Photograph from an automated digital microscope: urine filter membrane, 4× objective.
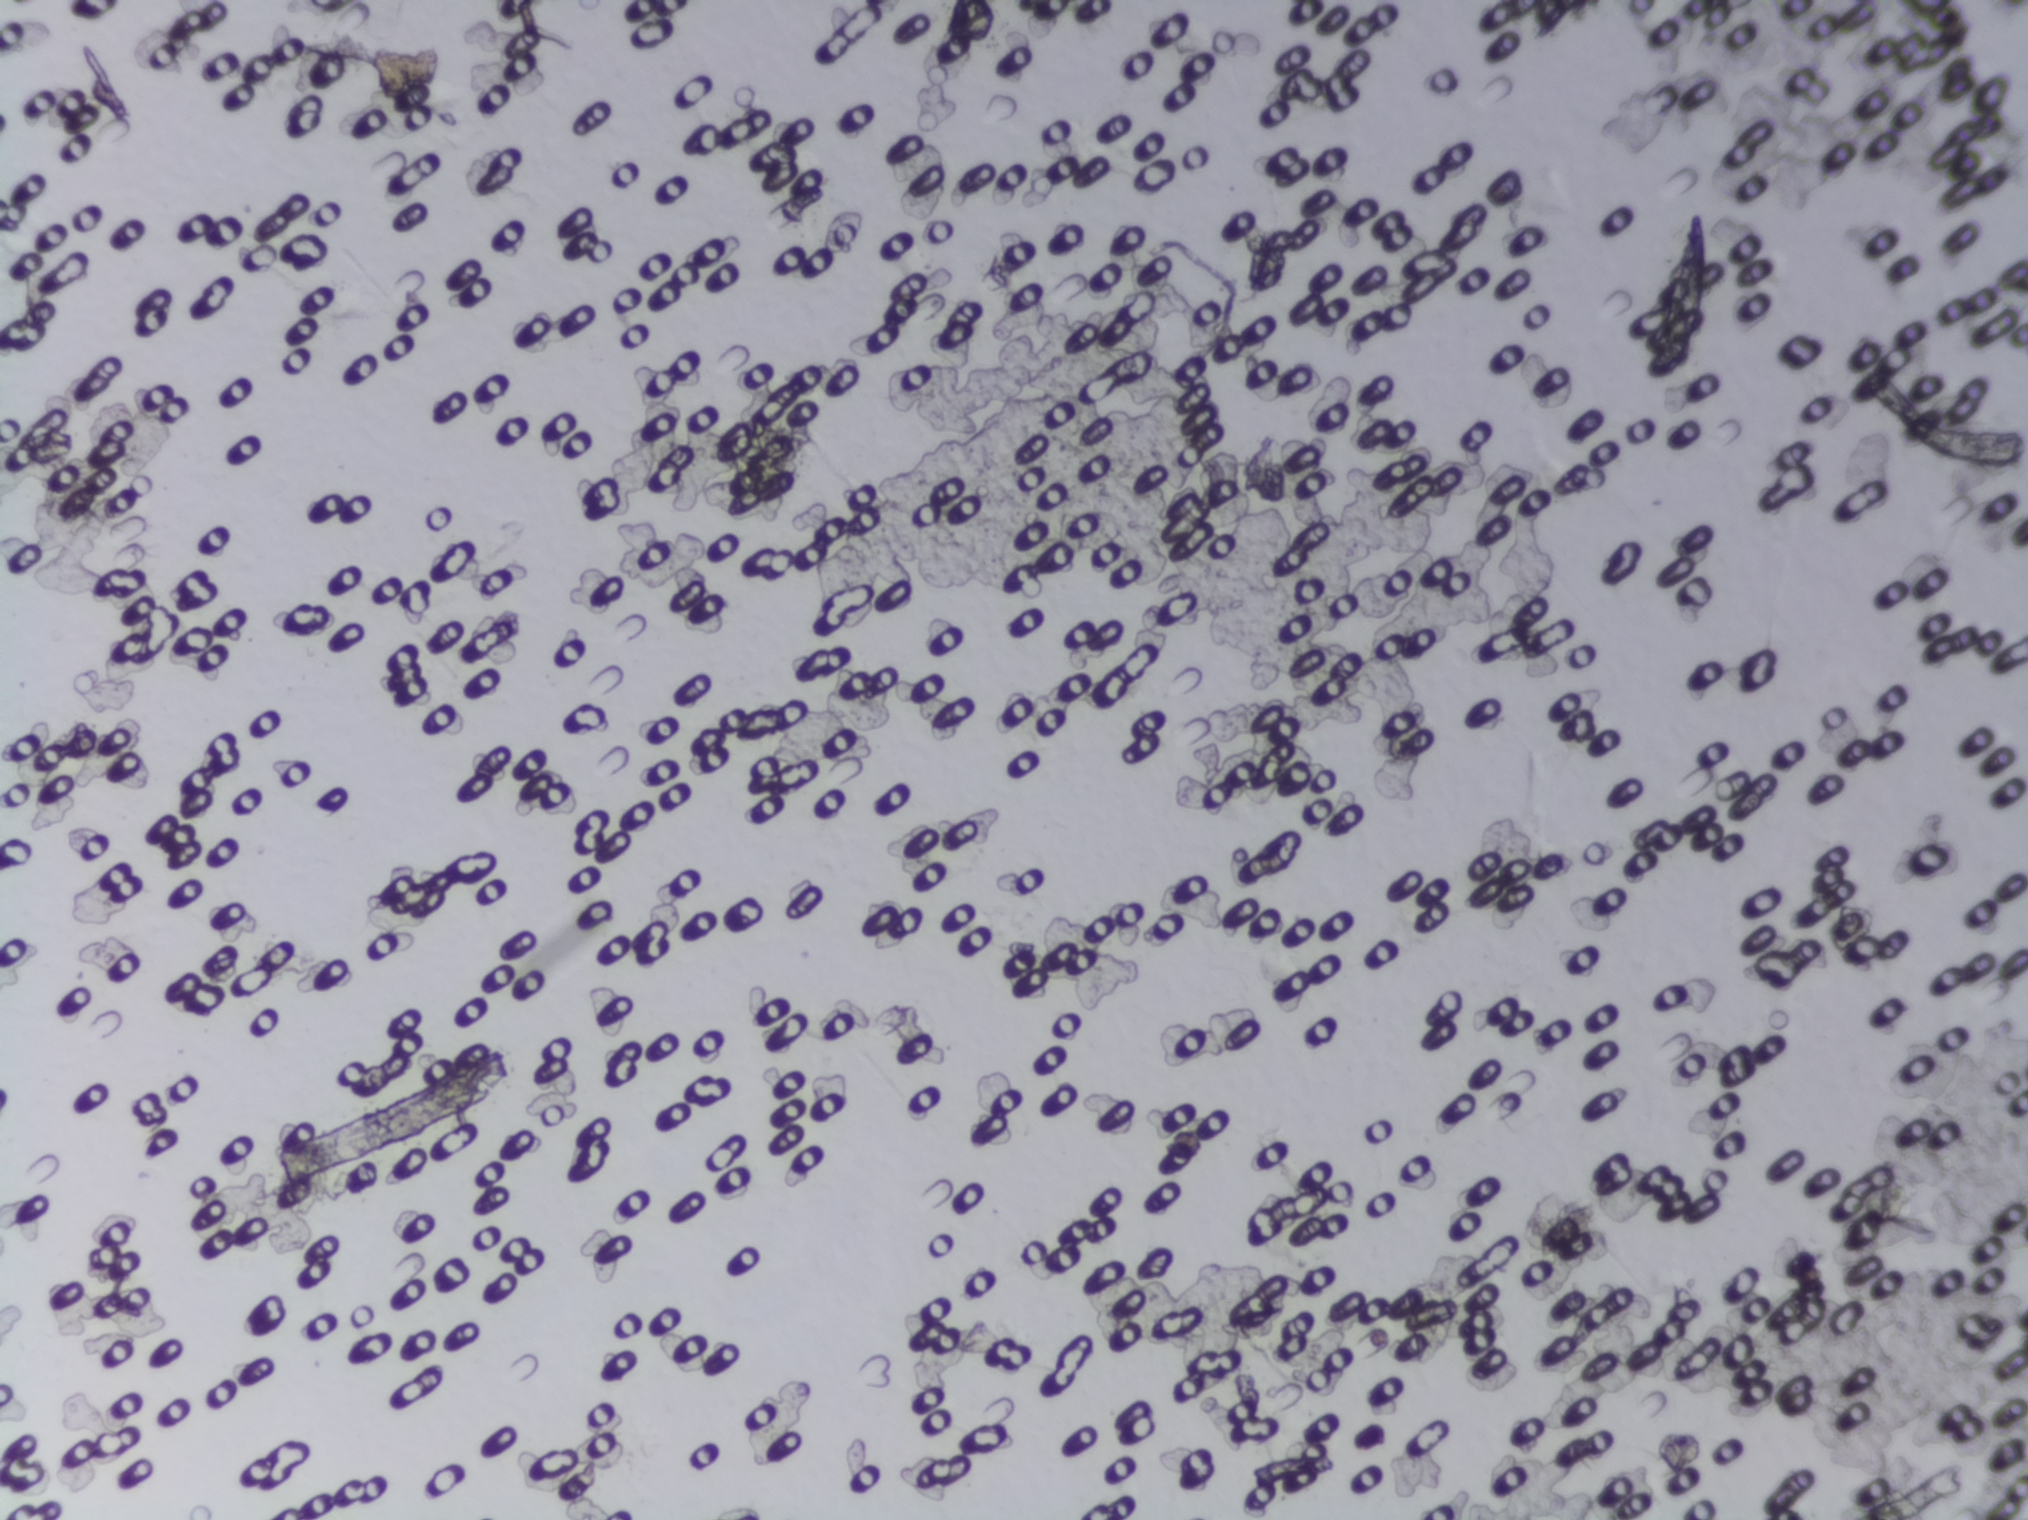
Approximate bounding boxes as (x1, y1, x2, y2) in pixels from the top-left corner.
No area of this image was outlined as a Schistosoma egg.